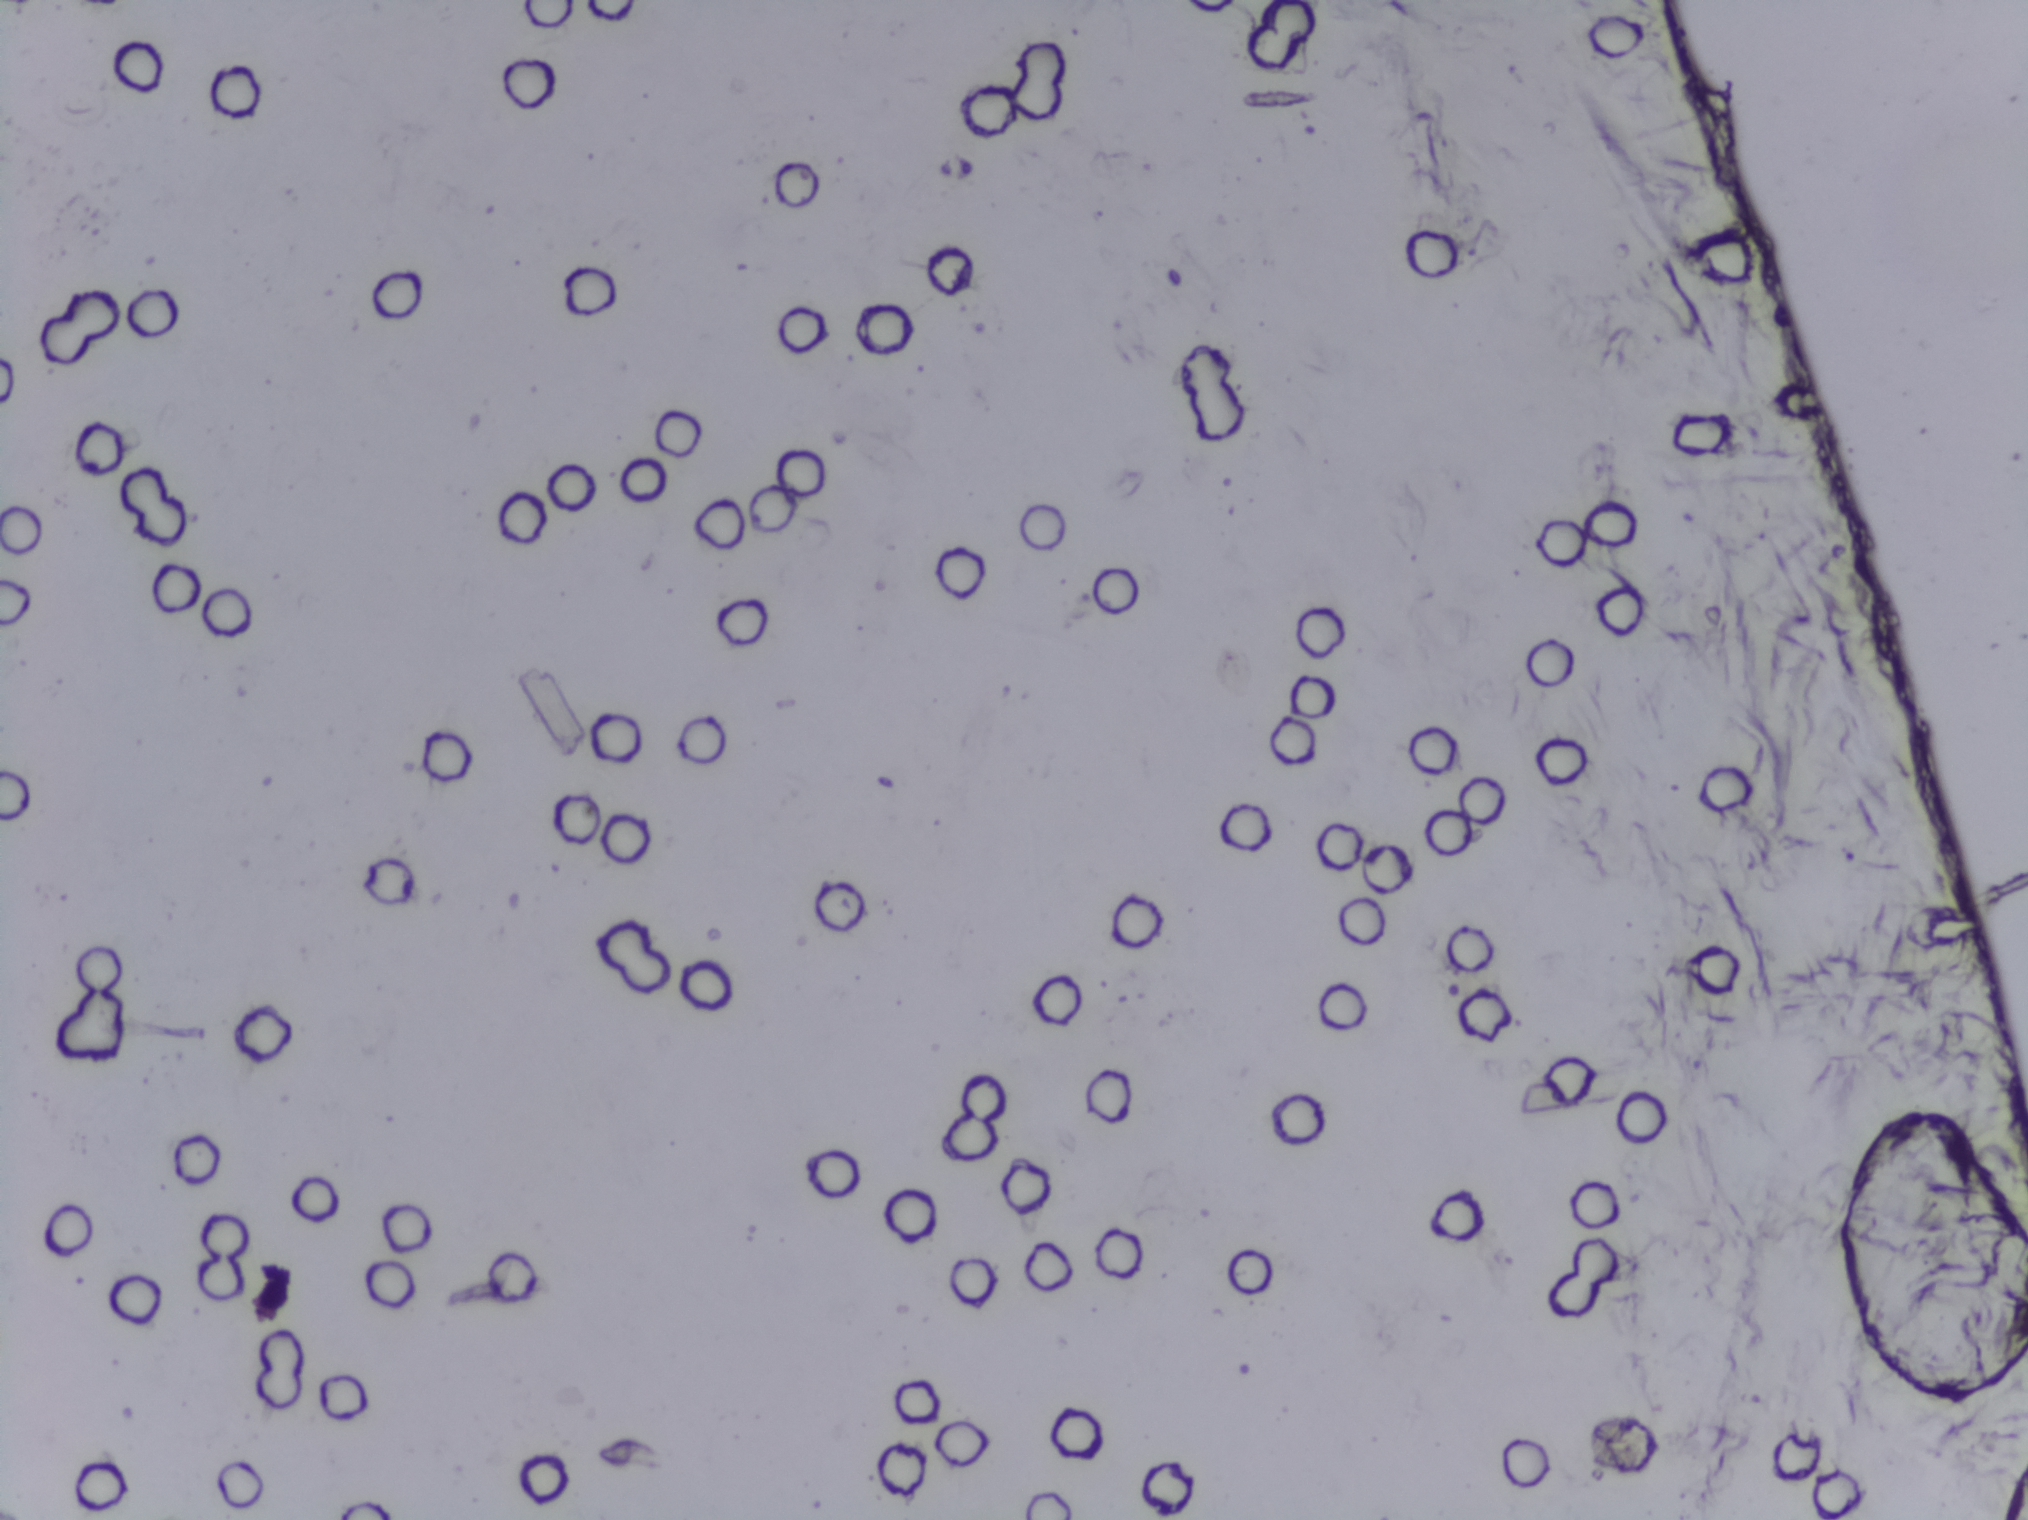
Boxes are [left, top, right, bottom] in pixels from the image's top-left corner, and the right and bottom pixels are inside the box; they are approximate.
The expert annotation outlines no Schistosoma egg in this image.
Photograph from an automated digital microscope: urine filter membrane, 4× objective.